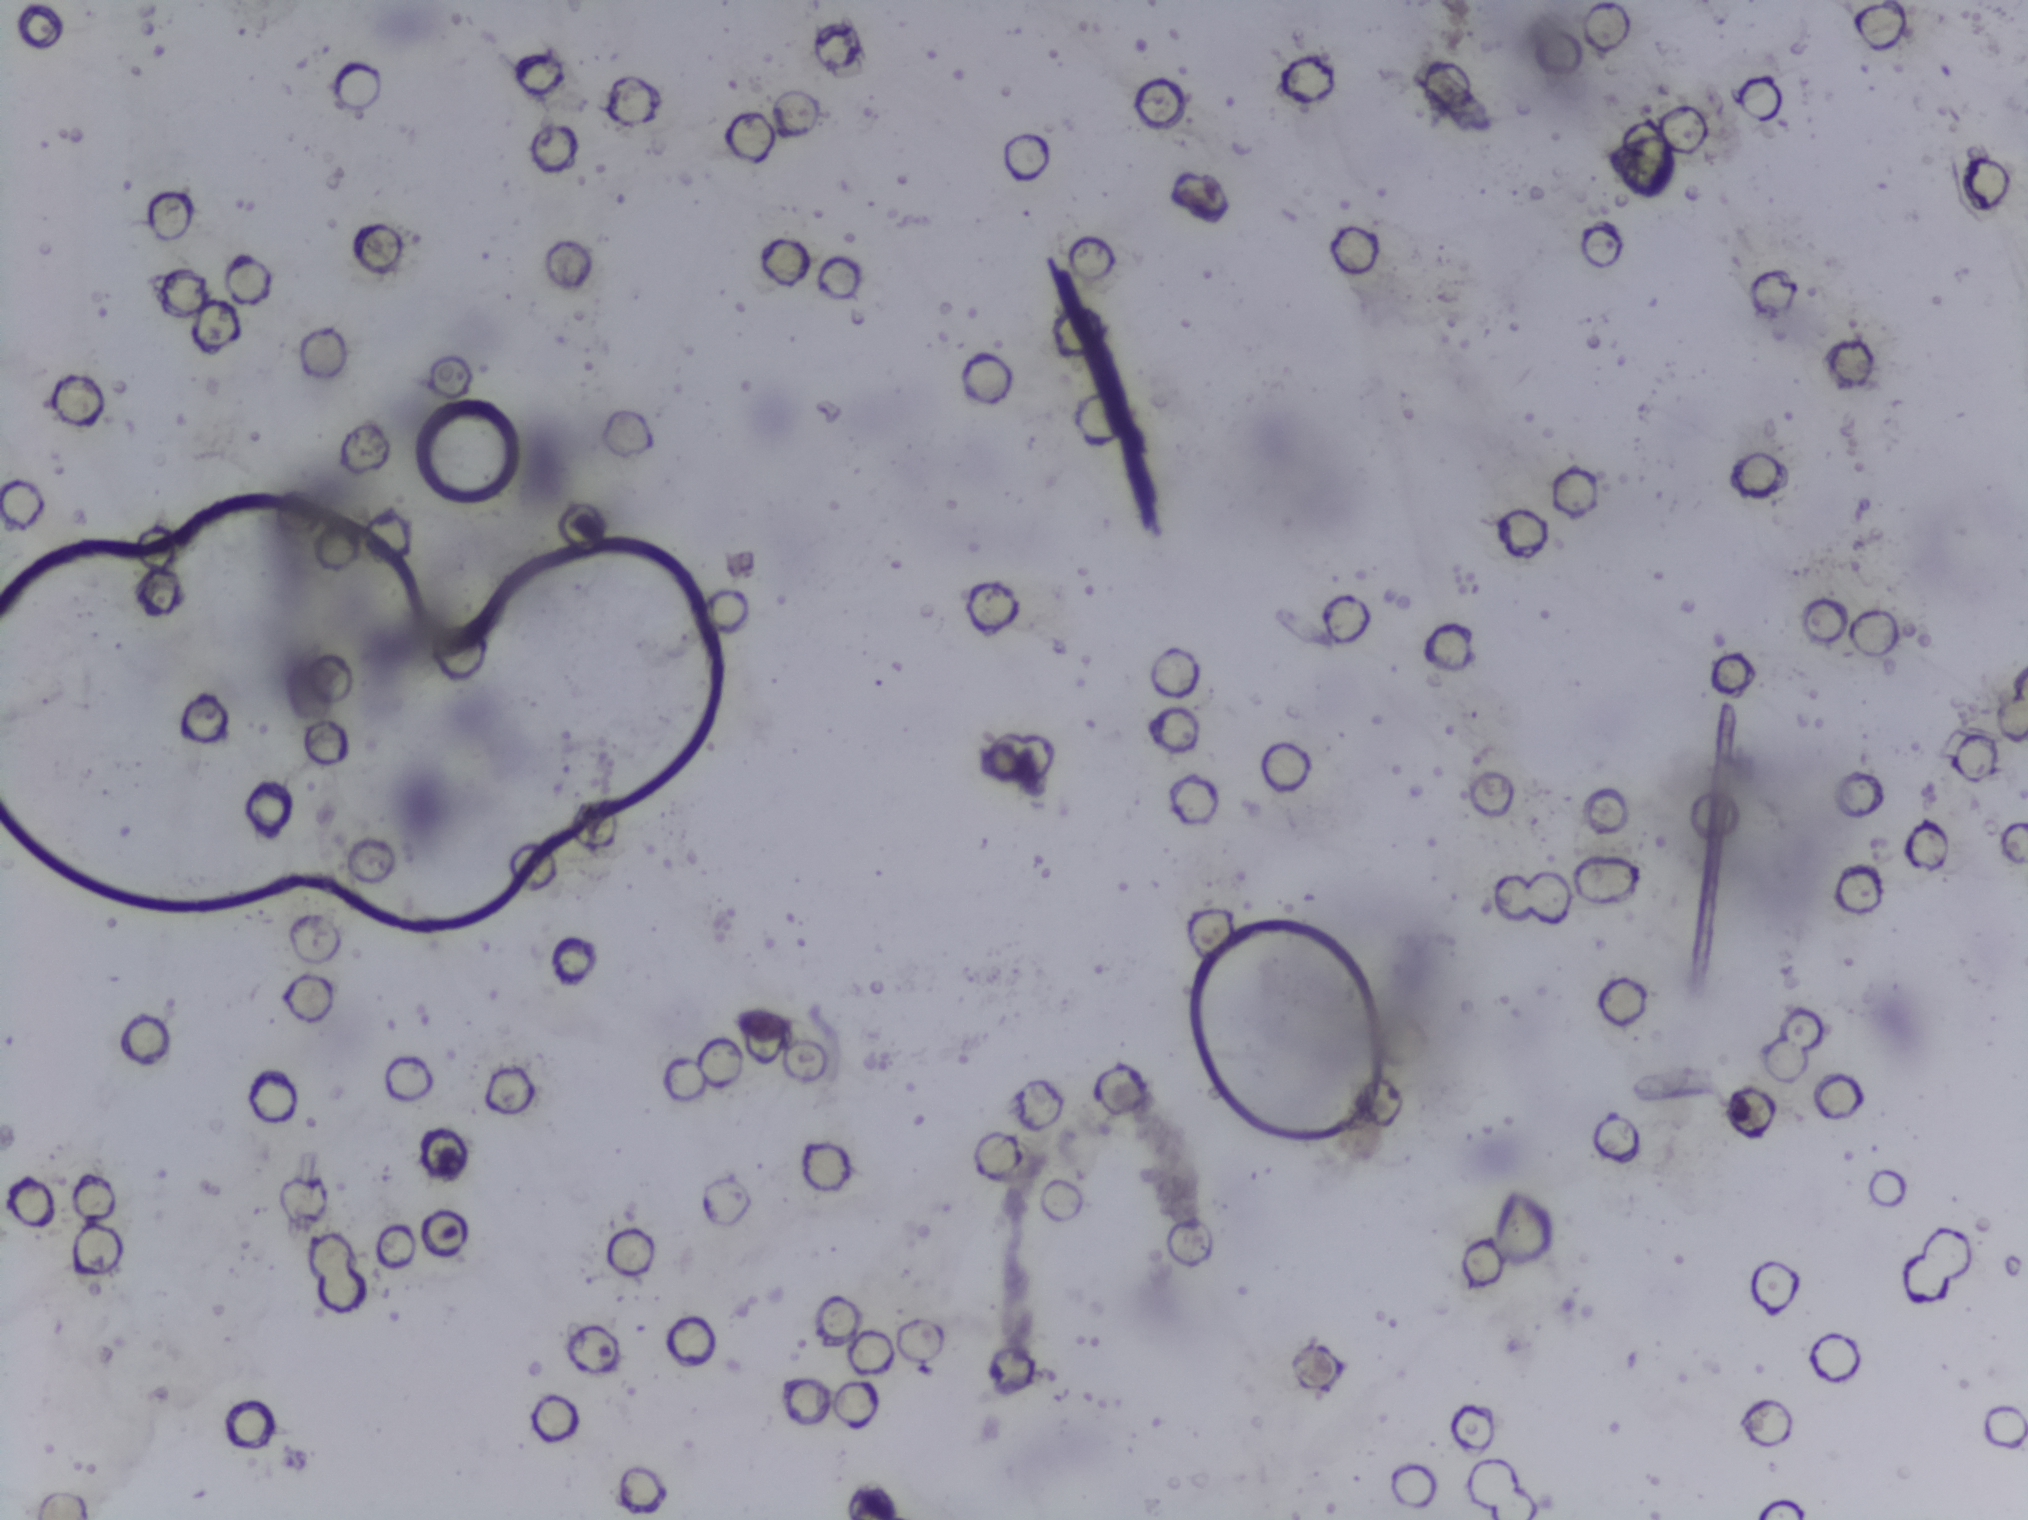
Urine filter membrane photographed through a 4× microscope objective.
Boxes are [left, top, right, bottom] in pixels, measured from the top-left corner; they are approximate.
The expert annotation marks no Schistosoma egg in this field of view.